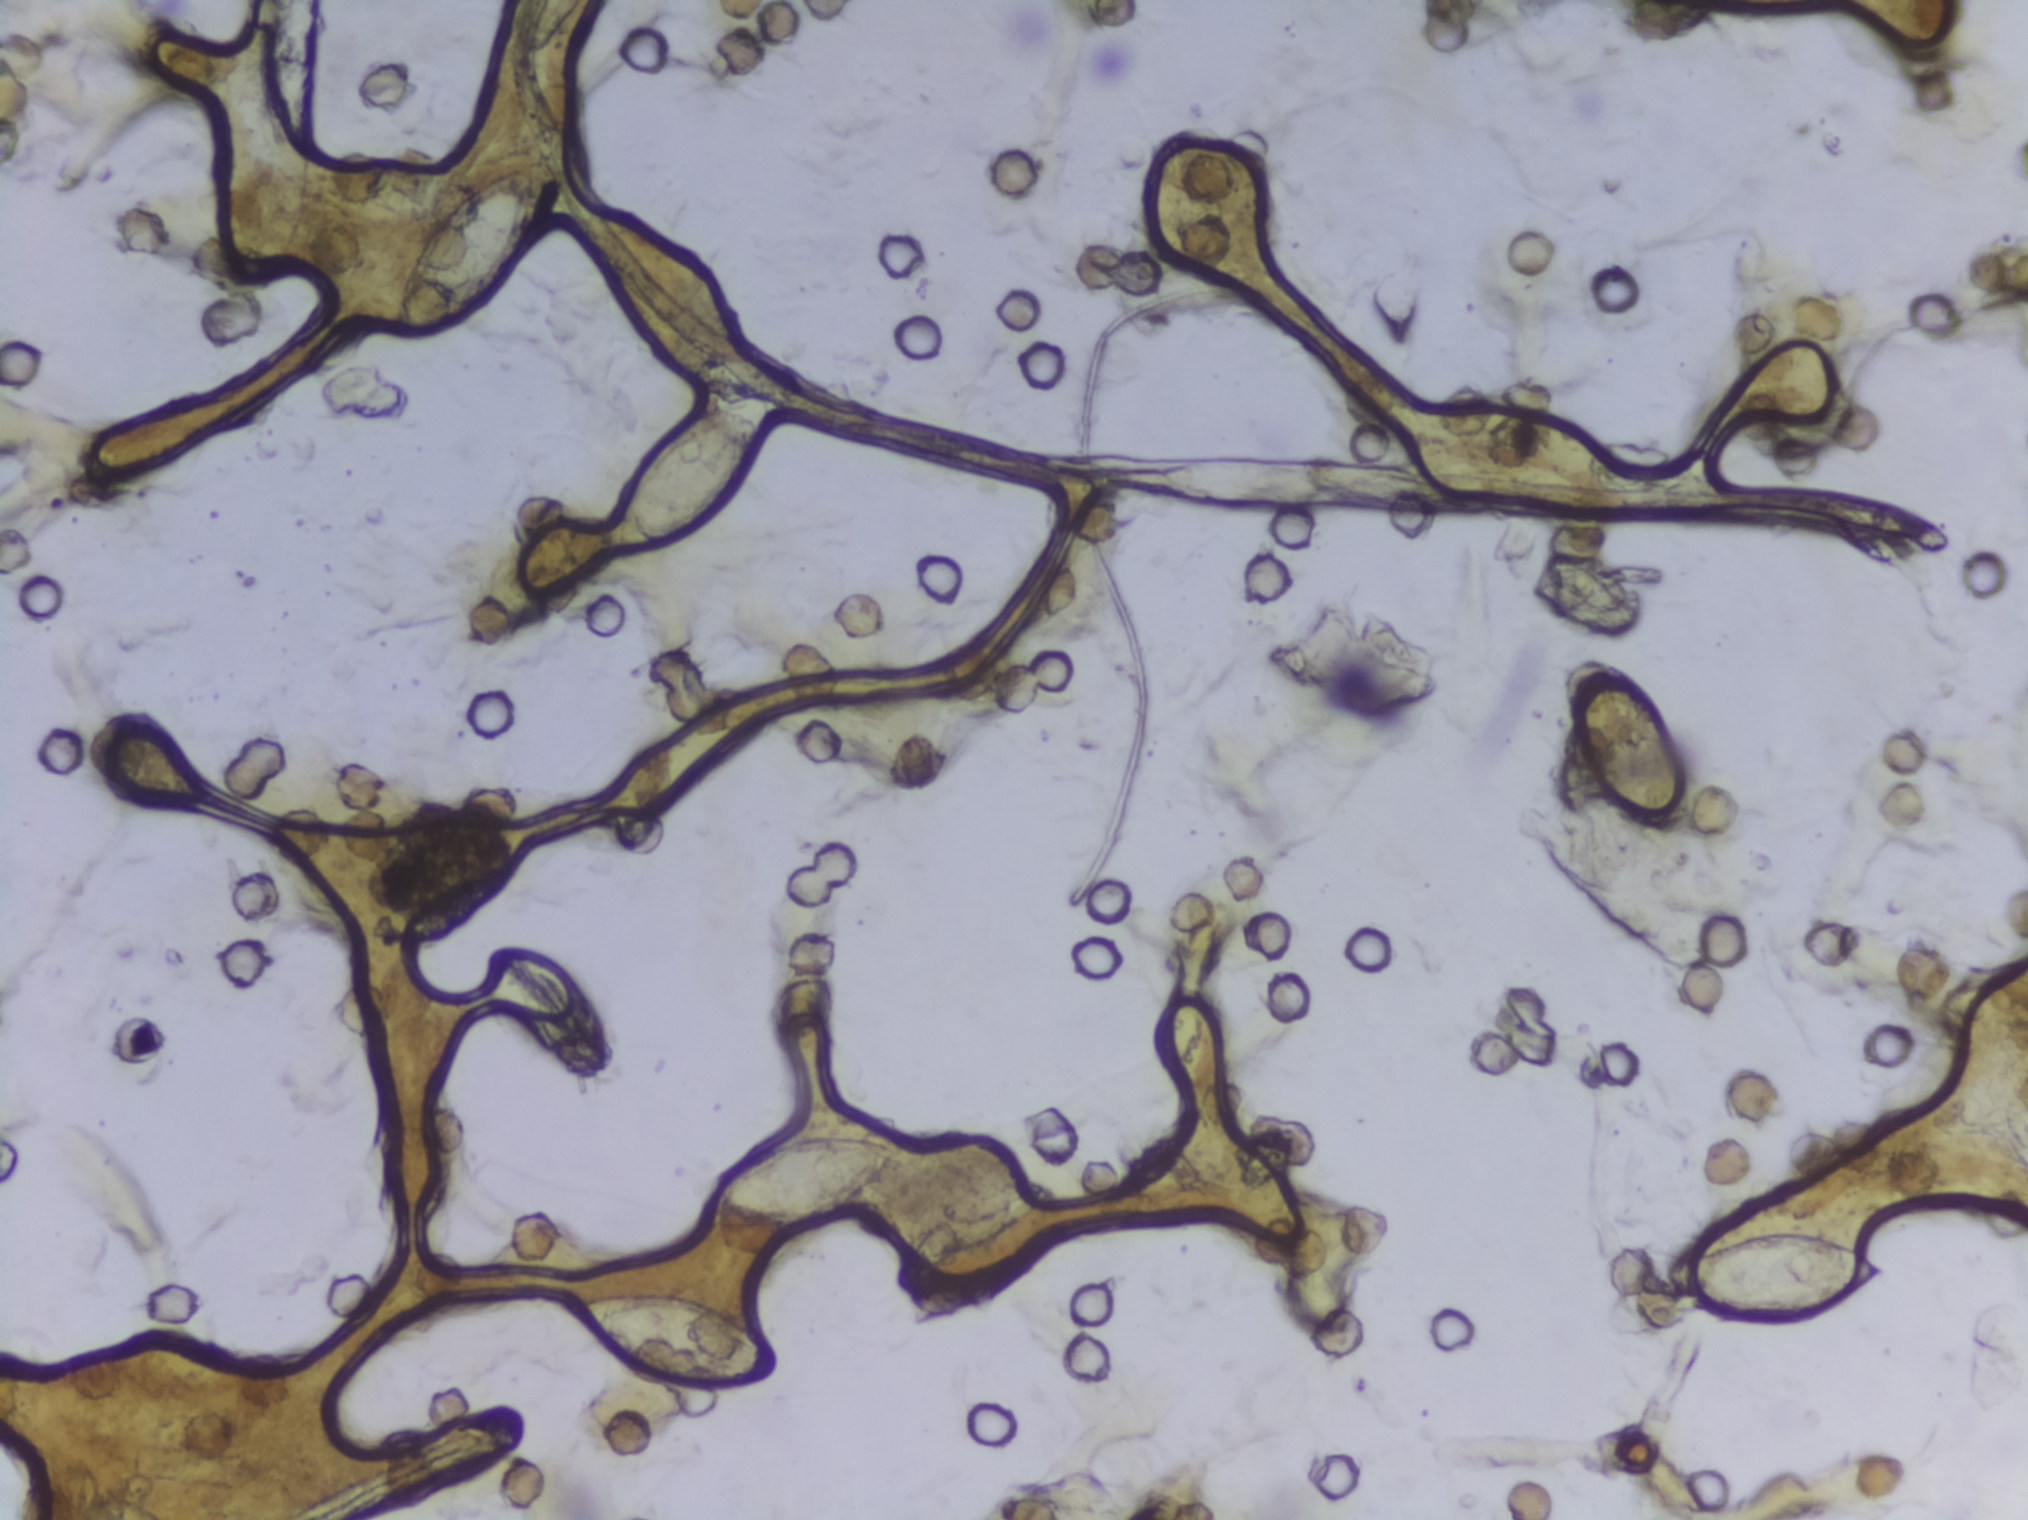
Photograph from an automated digital microscope: urine filter membrane, 4× objective. Field of view: about 1.5 mm wide and 1.1 mm high.
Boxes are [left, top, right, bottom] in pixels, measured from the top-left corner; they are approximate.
Schistosoma eggs are outlined in six areas of this image, listed from left to right: [396, 161, 539, 336]; [570, 1293, 776, 1391]; [612, 392, 770, 553]; [695, 1135, 898, 1239]; [1568, 656, 1686, 835]; [1661, 1228, 1888, 1328]. A single outlined area may contain several eggs.